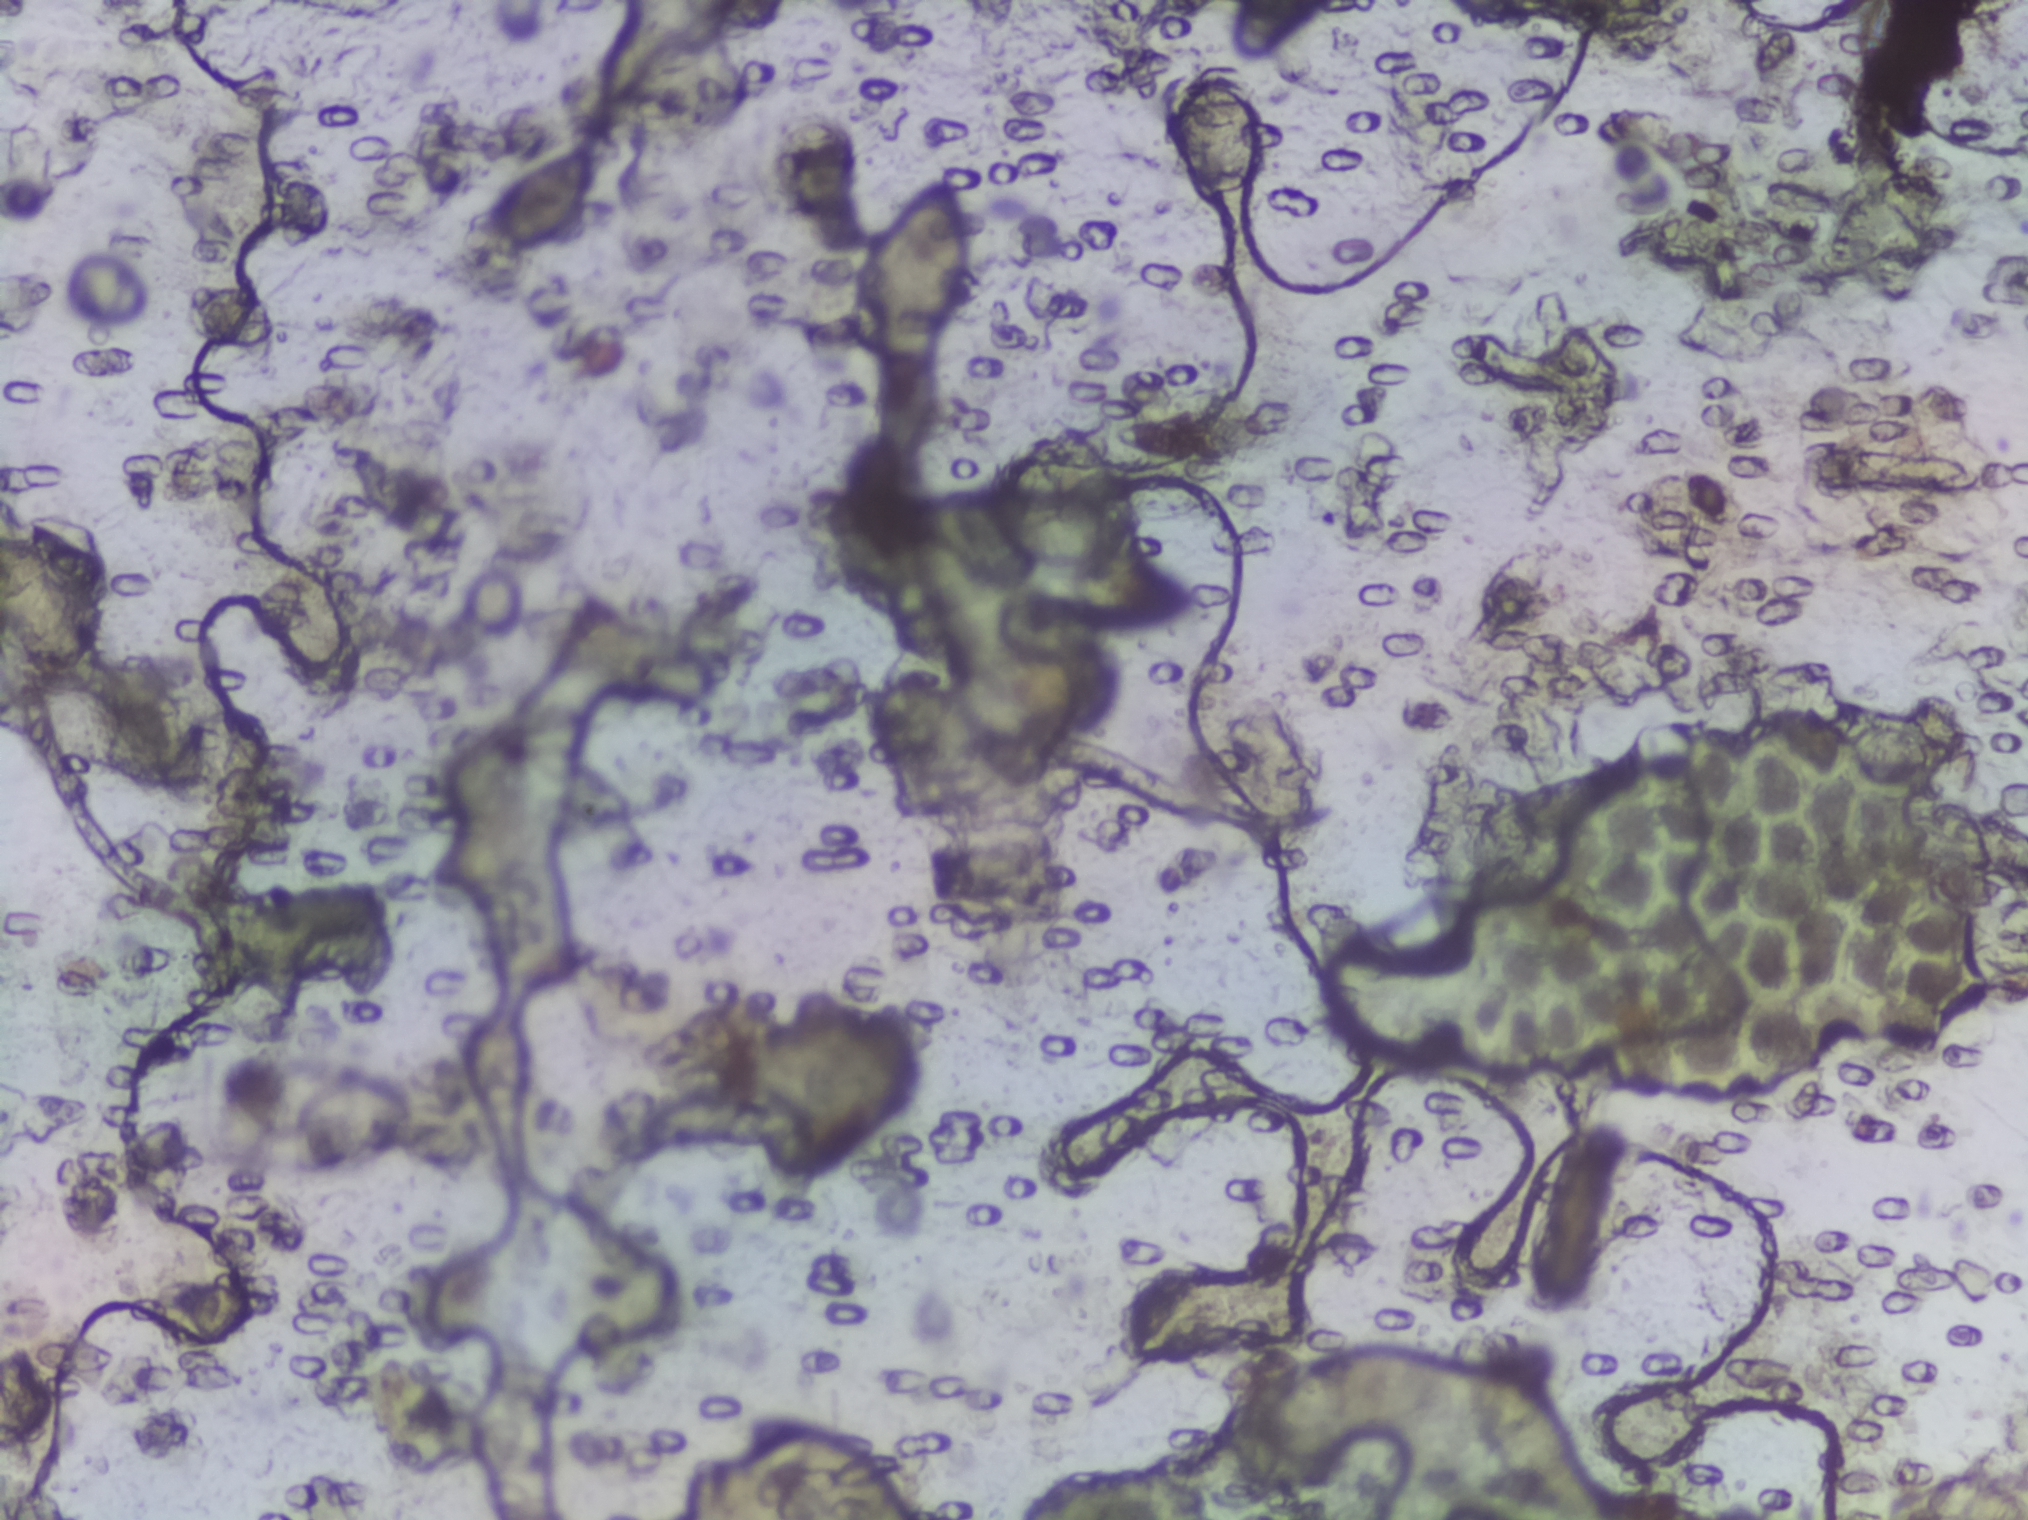
Microscope photograph (4× objective) of a membrane that a urine sample was filtered through.
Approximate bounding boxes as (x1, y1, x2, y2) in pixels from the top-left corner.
Schistosoma eggs, outlined areas: (277, 551, 348, 669); (479, 144, 599, 254); (865, 177, 968, 358); (1181, 69, 1257, 204). The marked pixels themselves, not the boxes around them, cover about 1.2% of the image. An outlined area can hold more than one egg.